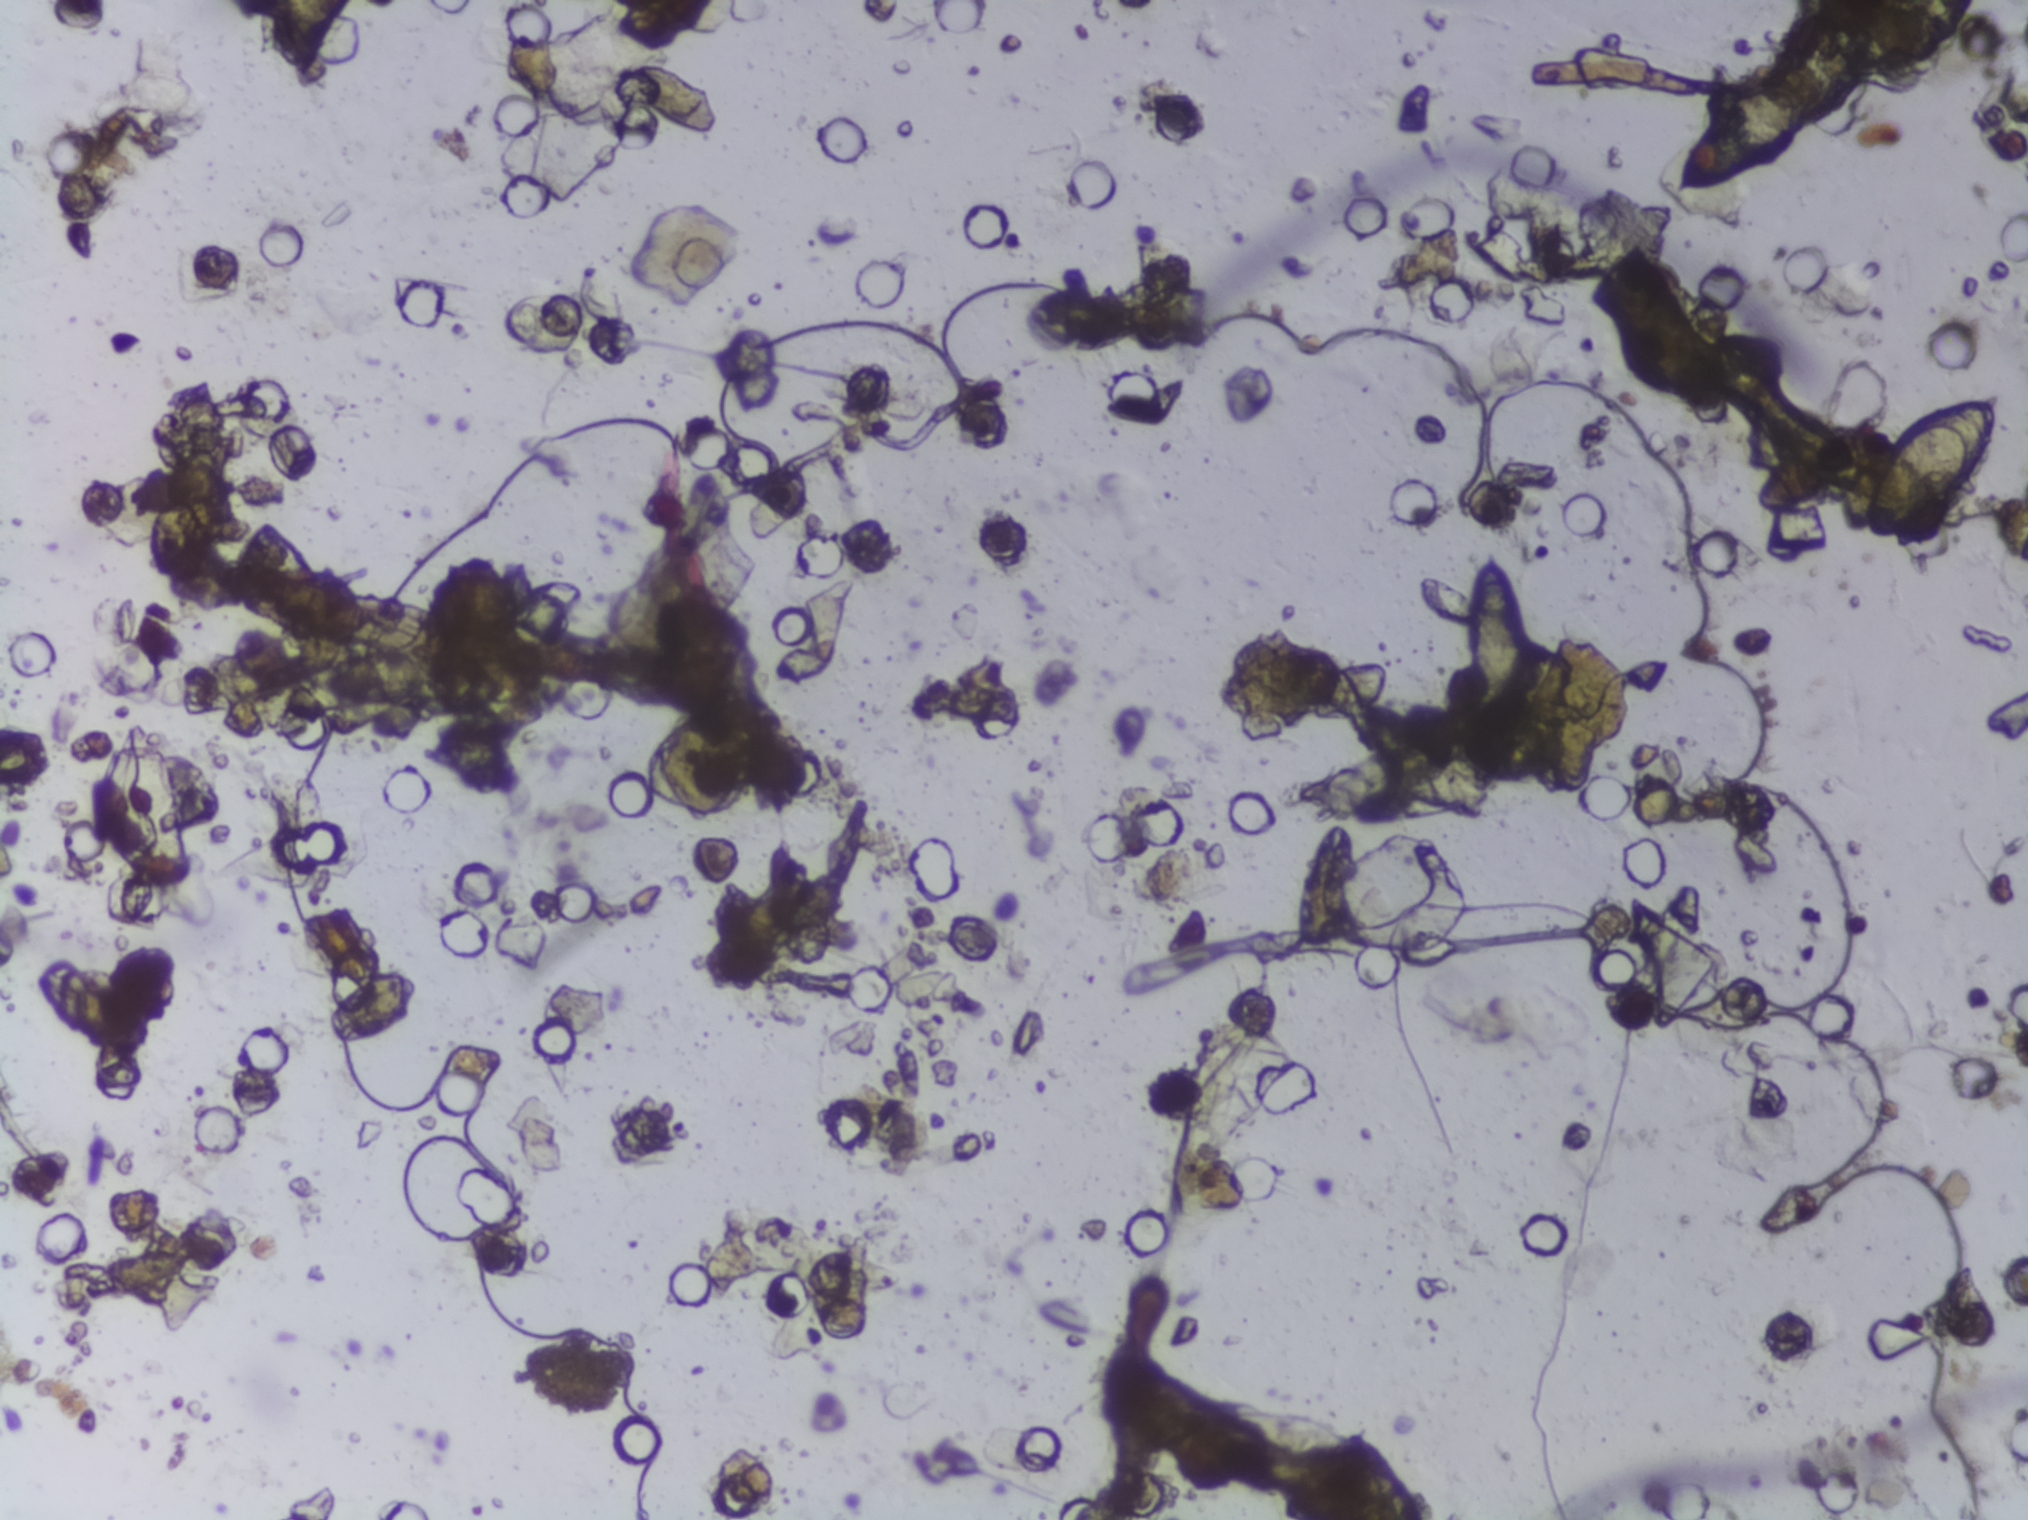
Photograph from an automated digital microscope: urine filter membrane, 4× objective.
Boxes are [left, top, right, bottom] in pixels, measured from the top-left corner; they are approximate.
Schistosoma egg areas, outlined: [330, 972, 420, 1041]; [1457, 546, 1535, 751]; [1667, 61, 1825, 192]; [1850, 379, 2009, 547]. About 1.4% of the image's pixels are marked (the marked pixels themselves, not the boxes around them). A single outlined area may contain several eggs.